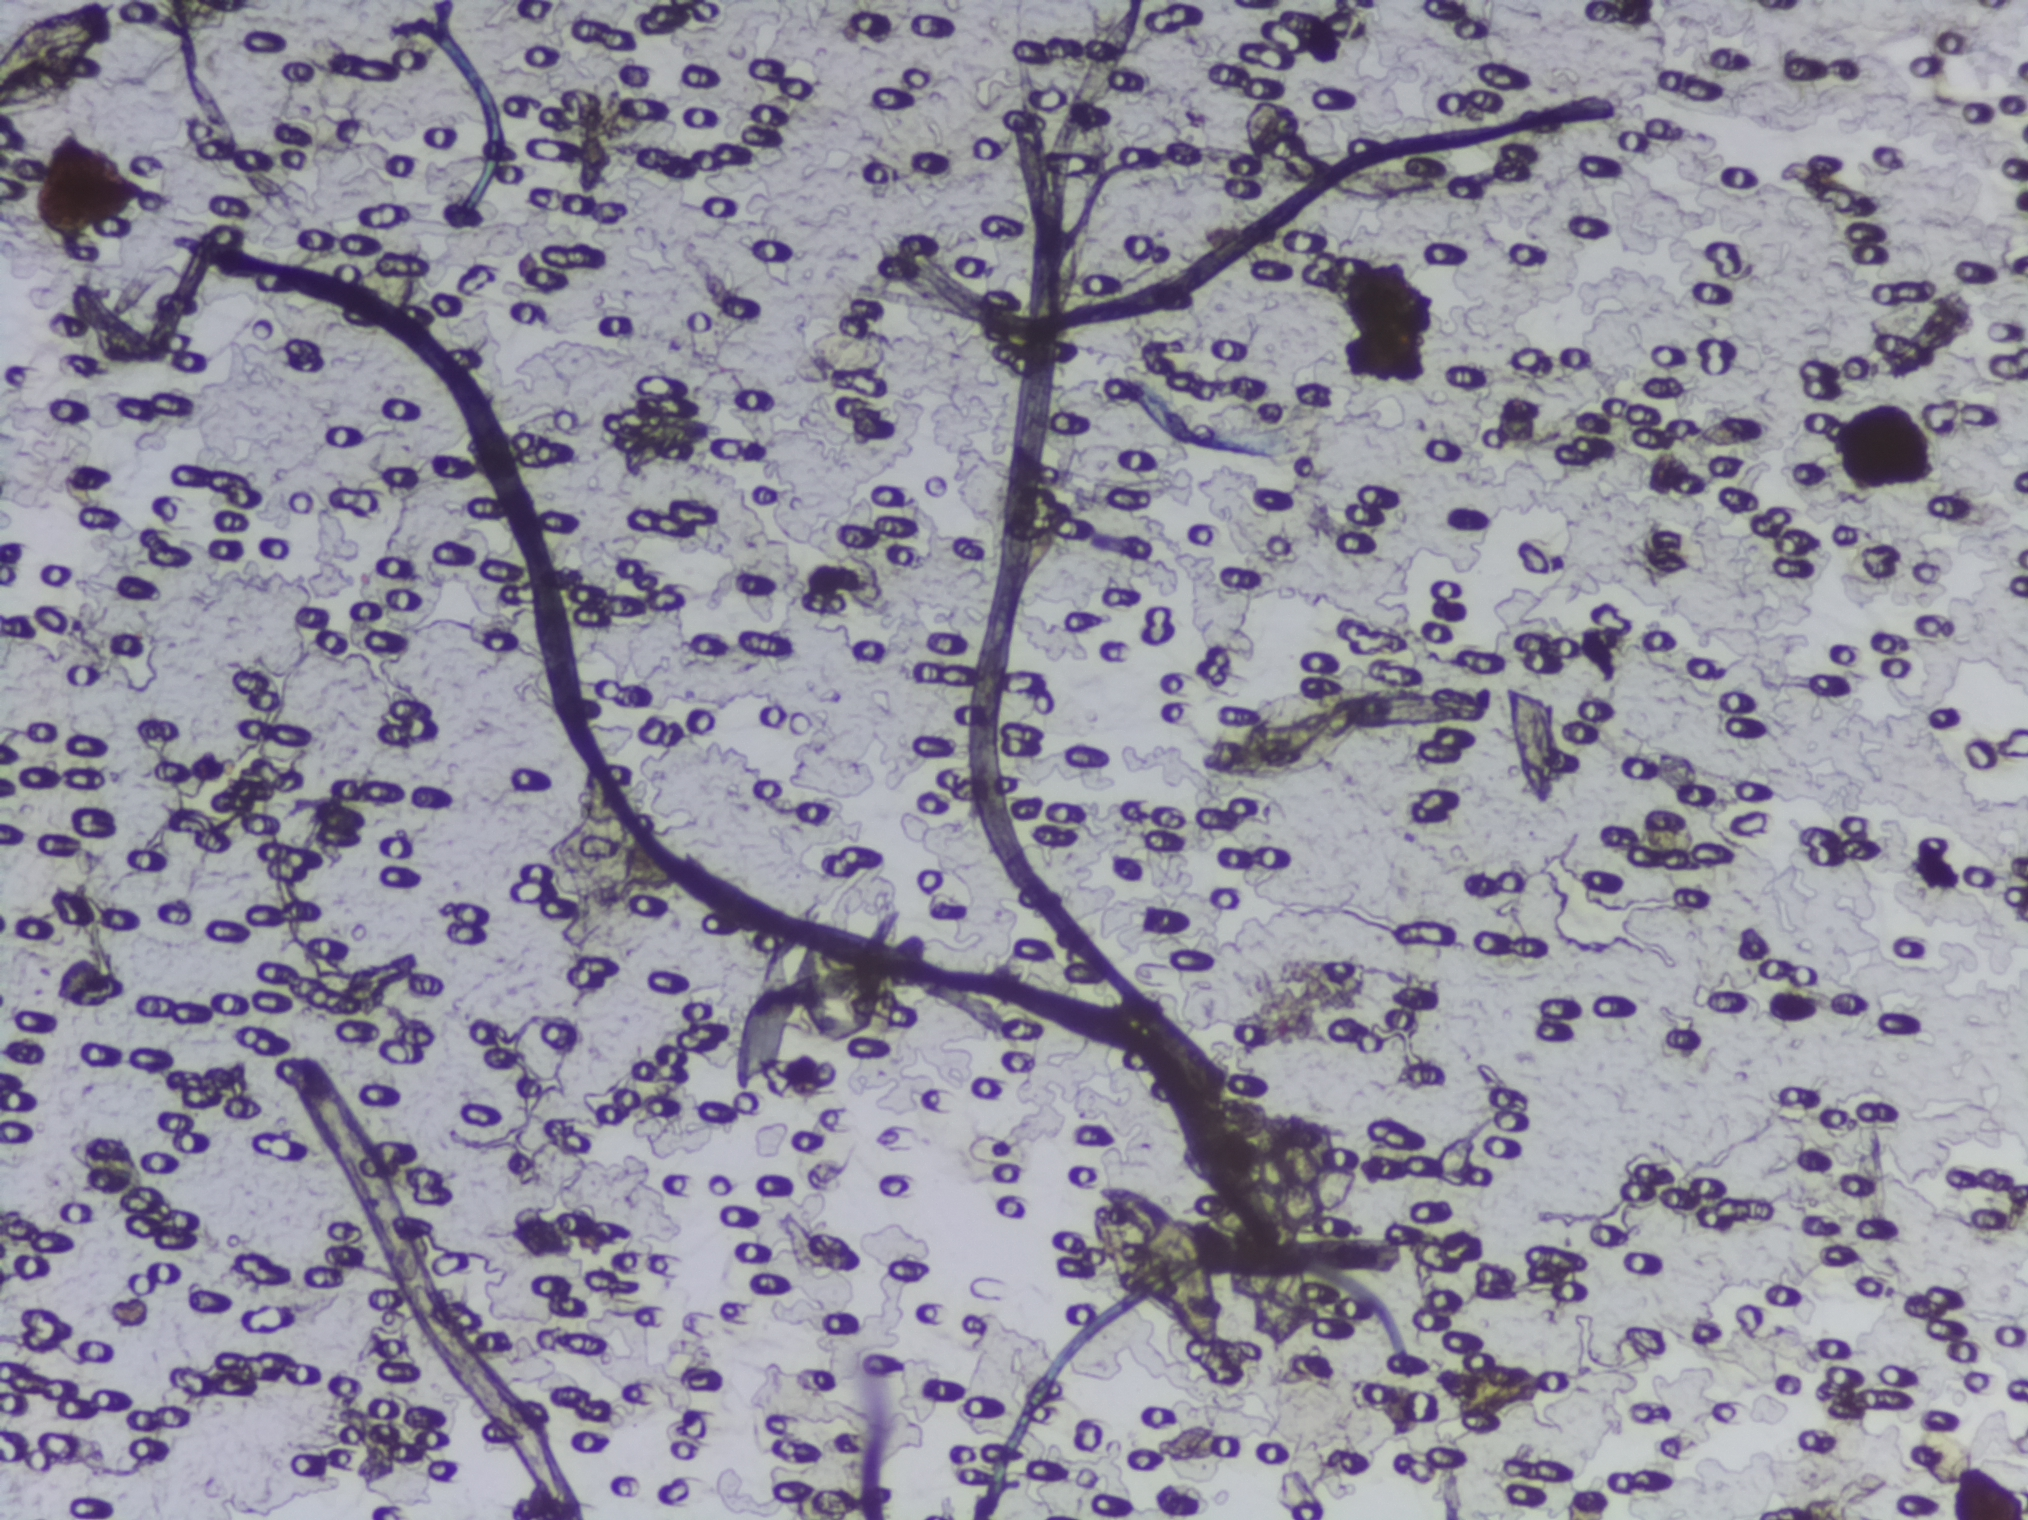
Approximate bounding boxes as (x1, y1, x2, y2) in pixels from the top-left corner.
Schistosoma eggs are outlined in three areas of this image, listed from left to right: (0, 0, 117, 115) (reaching the left and top edges of the frame); (1095, 1192, 1220, 1348); (1191, 684, 1383, 778). Eggs that touch can end up inside the same outlined area.
Microscope photograph (4× objective) of a membrane that a urine sample was filtered through.